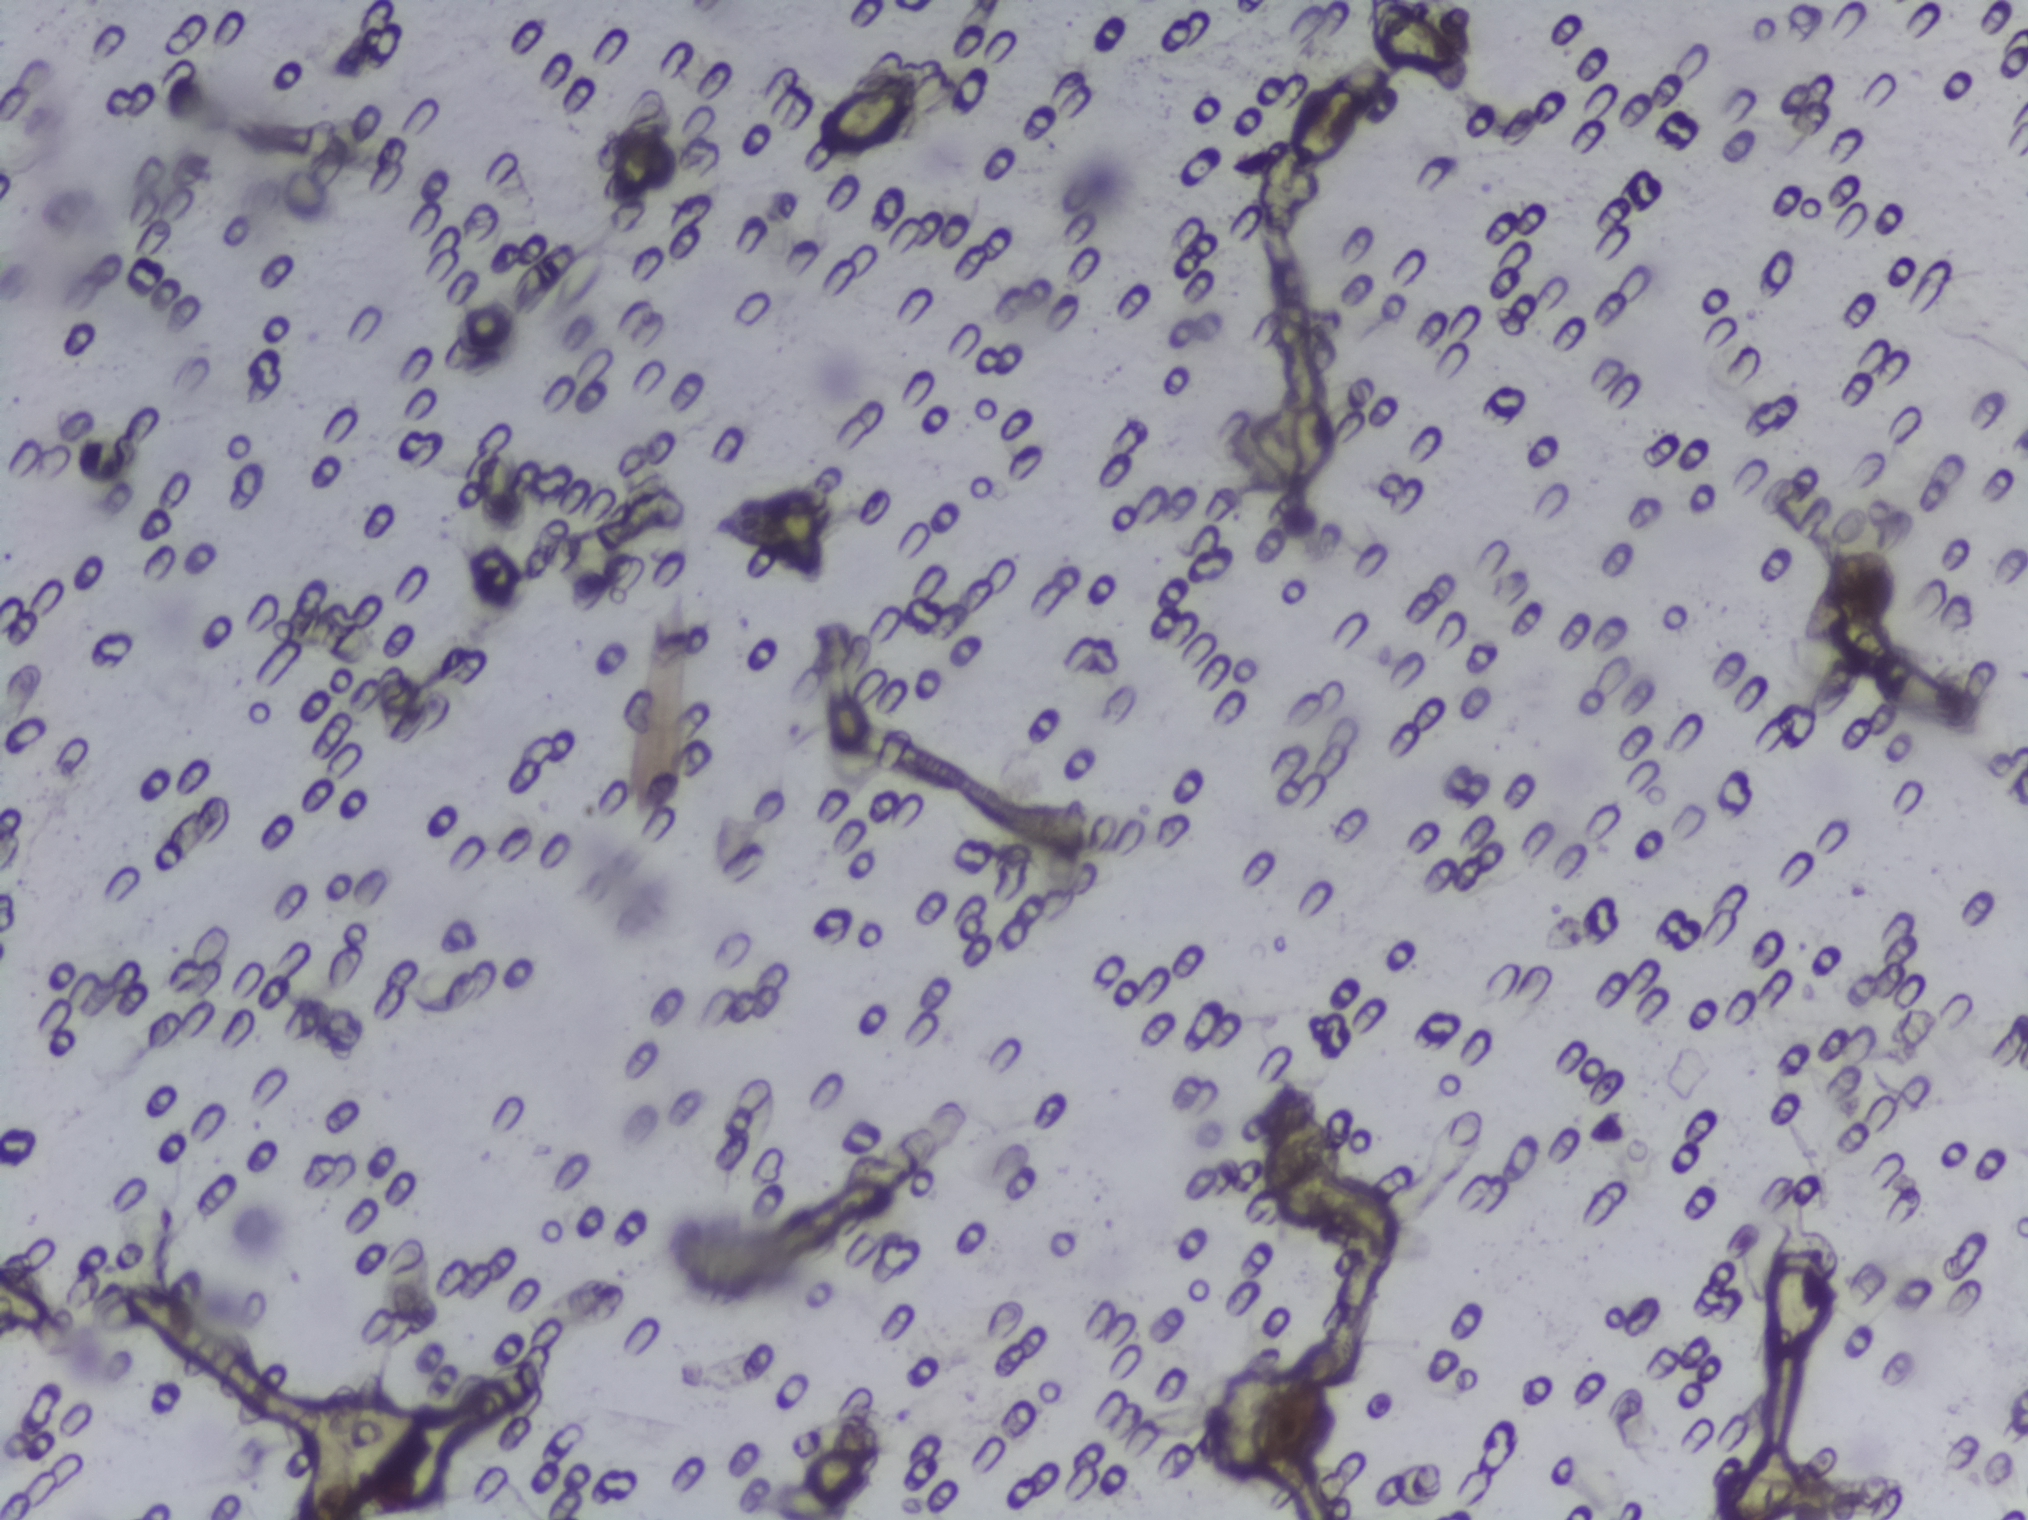
Urine filter membrane photographed through a 4× microscope objective. The field of view is about 1.5 mm × 1.1 mm.
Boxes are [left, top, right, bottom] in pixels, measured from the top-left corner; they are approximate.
Schistosoma eggs are outlined in three areas of this image, listed from left to right: [807, 86, 912, 154]; [1289, 85, 1360, 170]; [1367, 0, 1465, 71] (reaching the top edge of the frame). An outlined area can hold more than one egg.